One field of view of a urine filter membrane, 4× objective, 2028 × 1520 pixels.
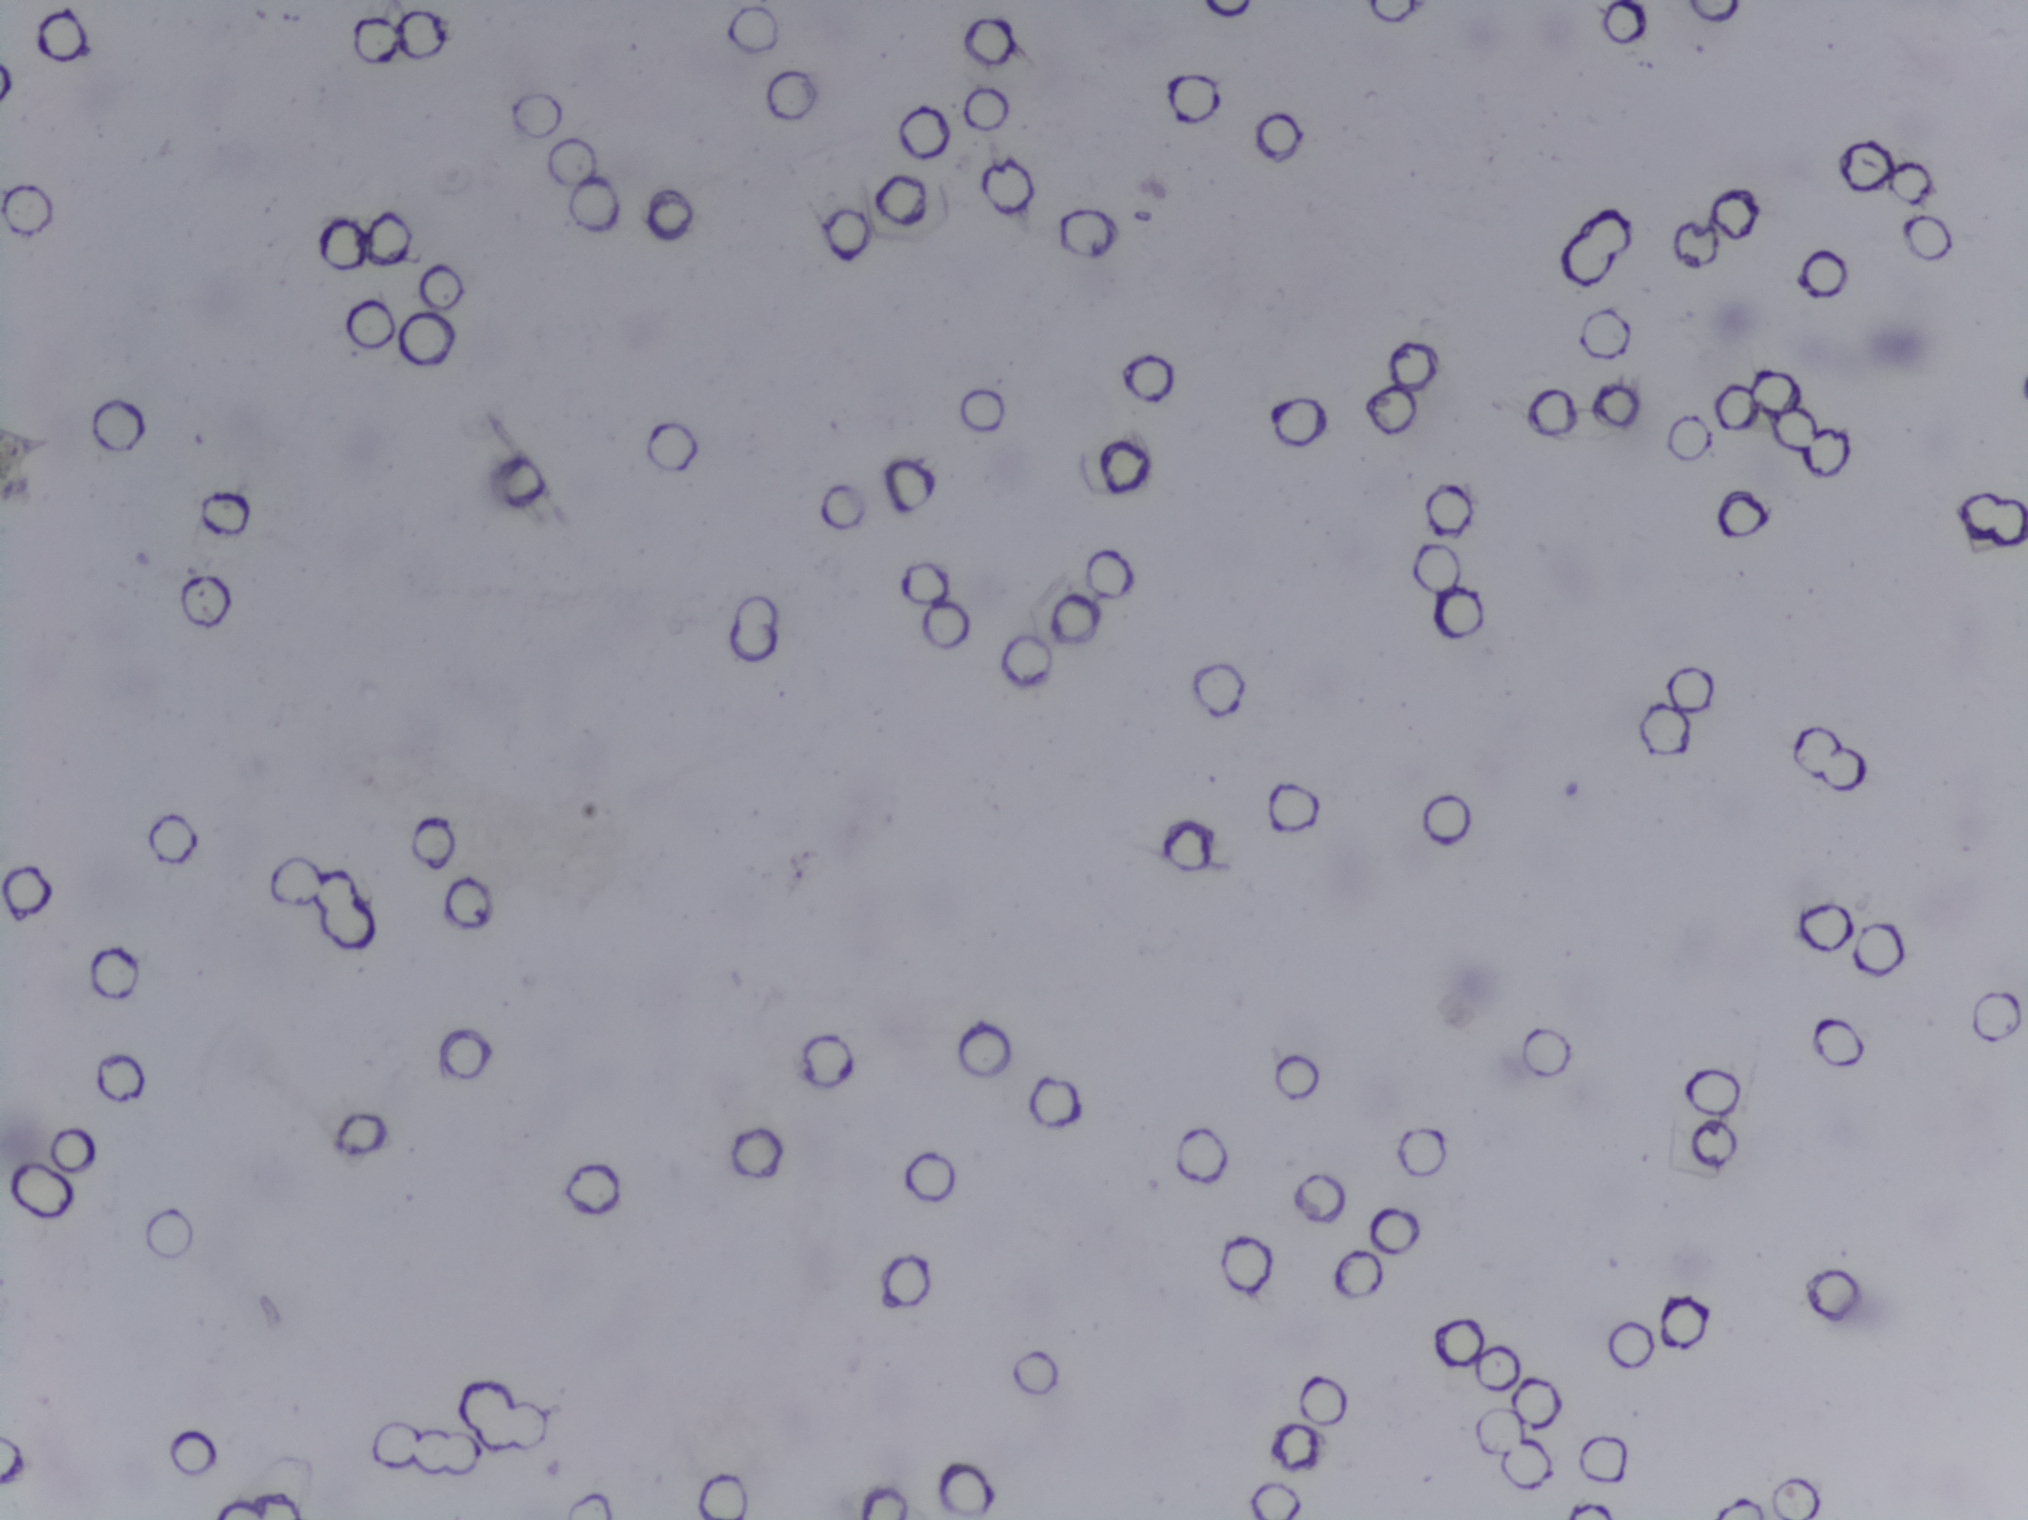
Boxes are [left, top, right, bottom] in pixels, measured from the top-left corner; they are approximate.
The expert annotation marks no Schistosoma egg in this field of view.